Photograph from an automated digital microscope: urine filter membrane, 4× objective.
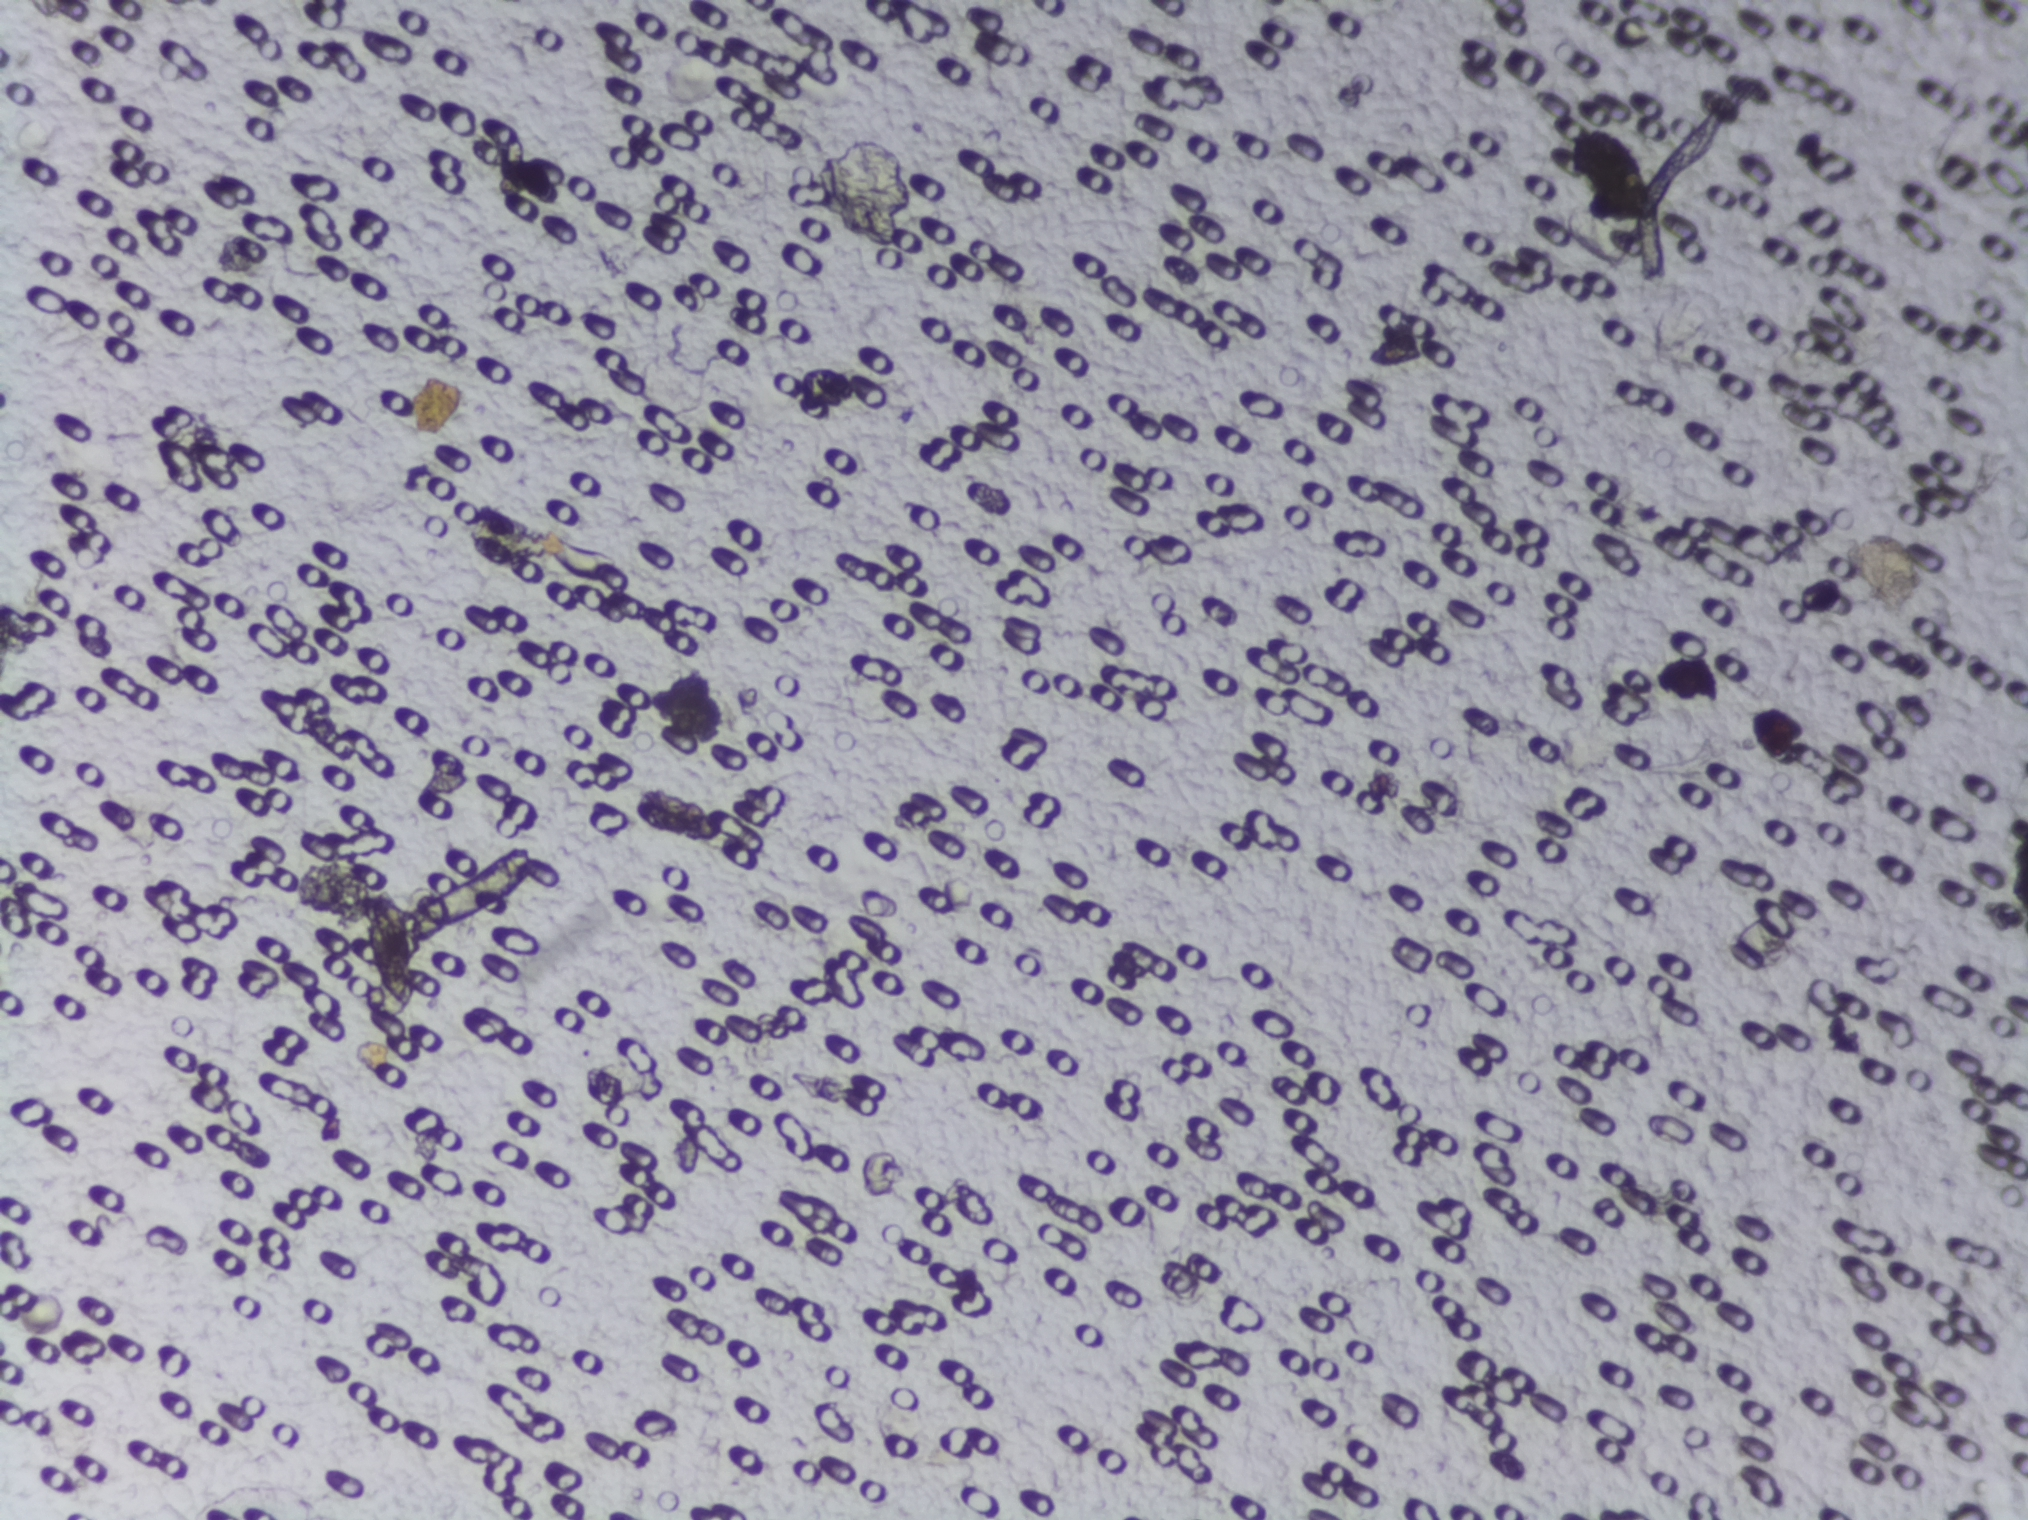
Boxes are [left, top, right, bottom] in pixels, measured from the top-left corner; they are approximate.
Outlined Schistosoma egg areas, left to right:
1. [365, 888, 416, 1011]
2. [1566, 126, 1647, 221]
A single outlined area may contain several eggs.